Photomicrograph of a urine filtration membrane, 4× objective.
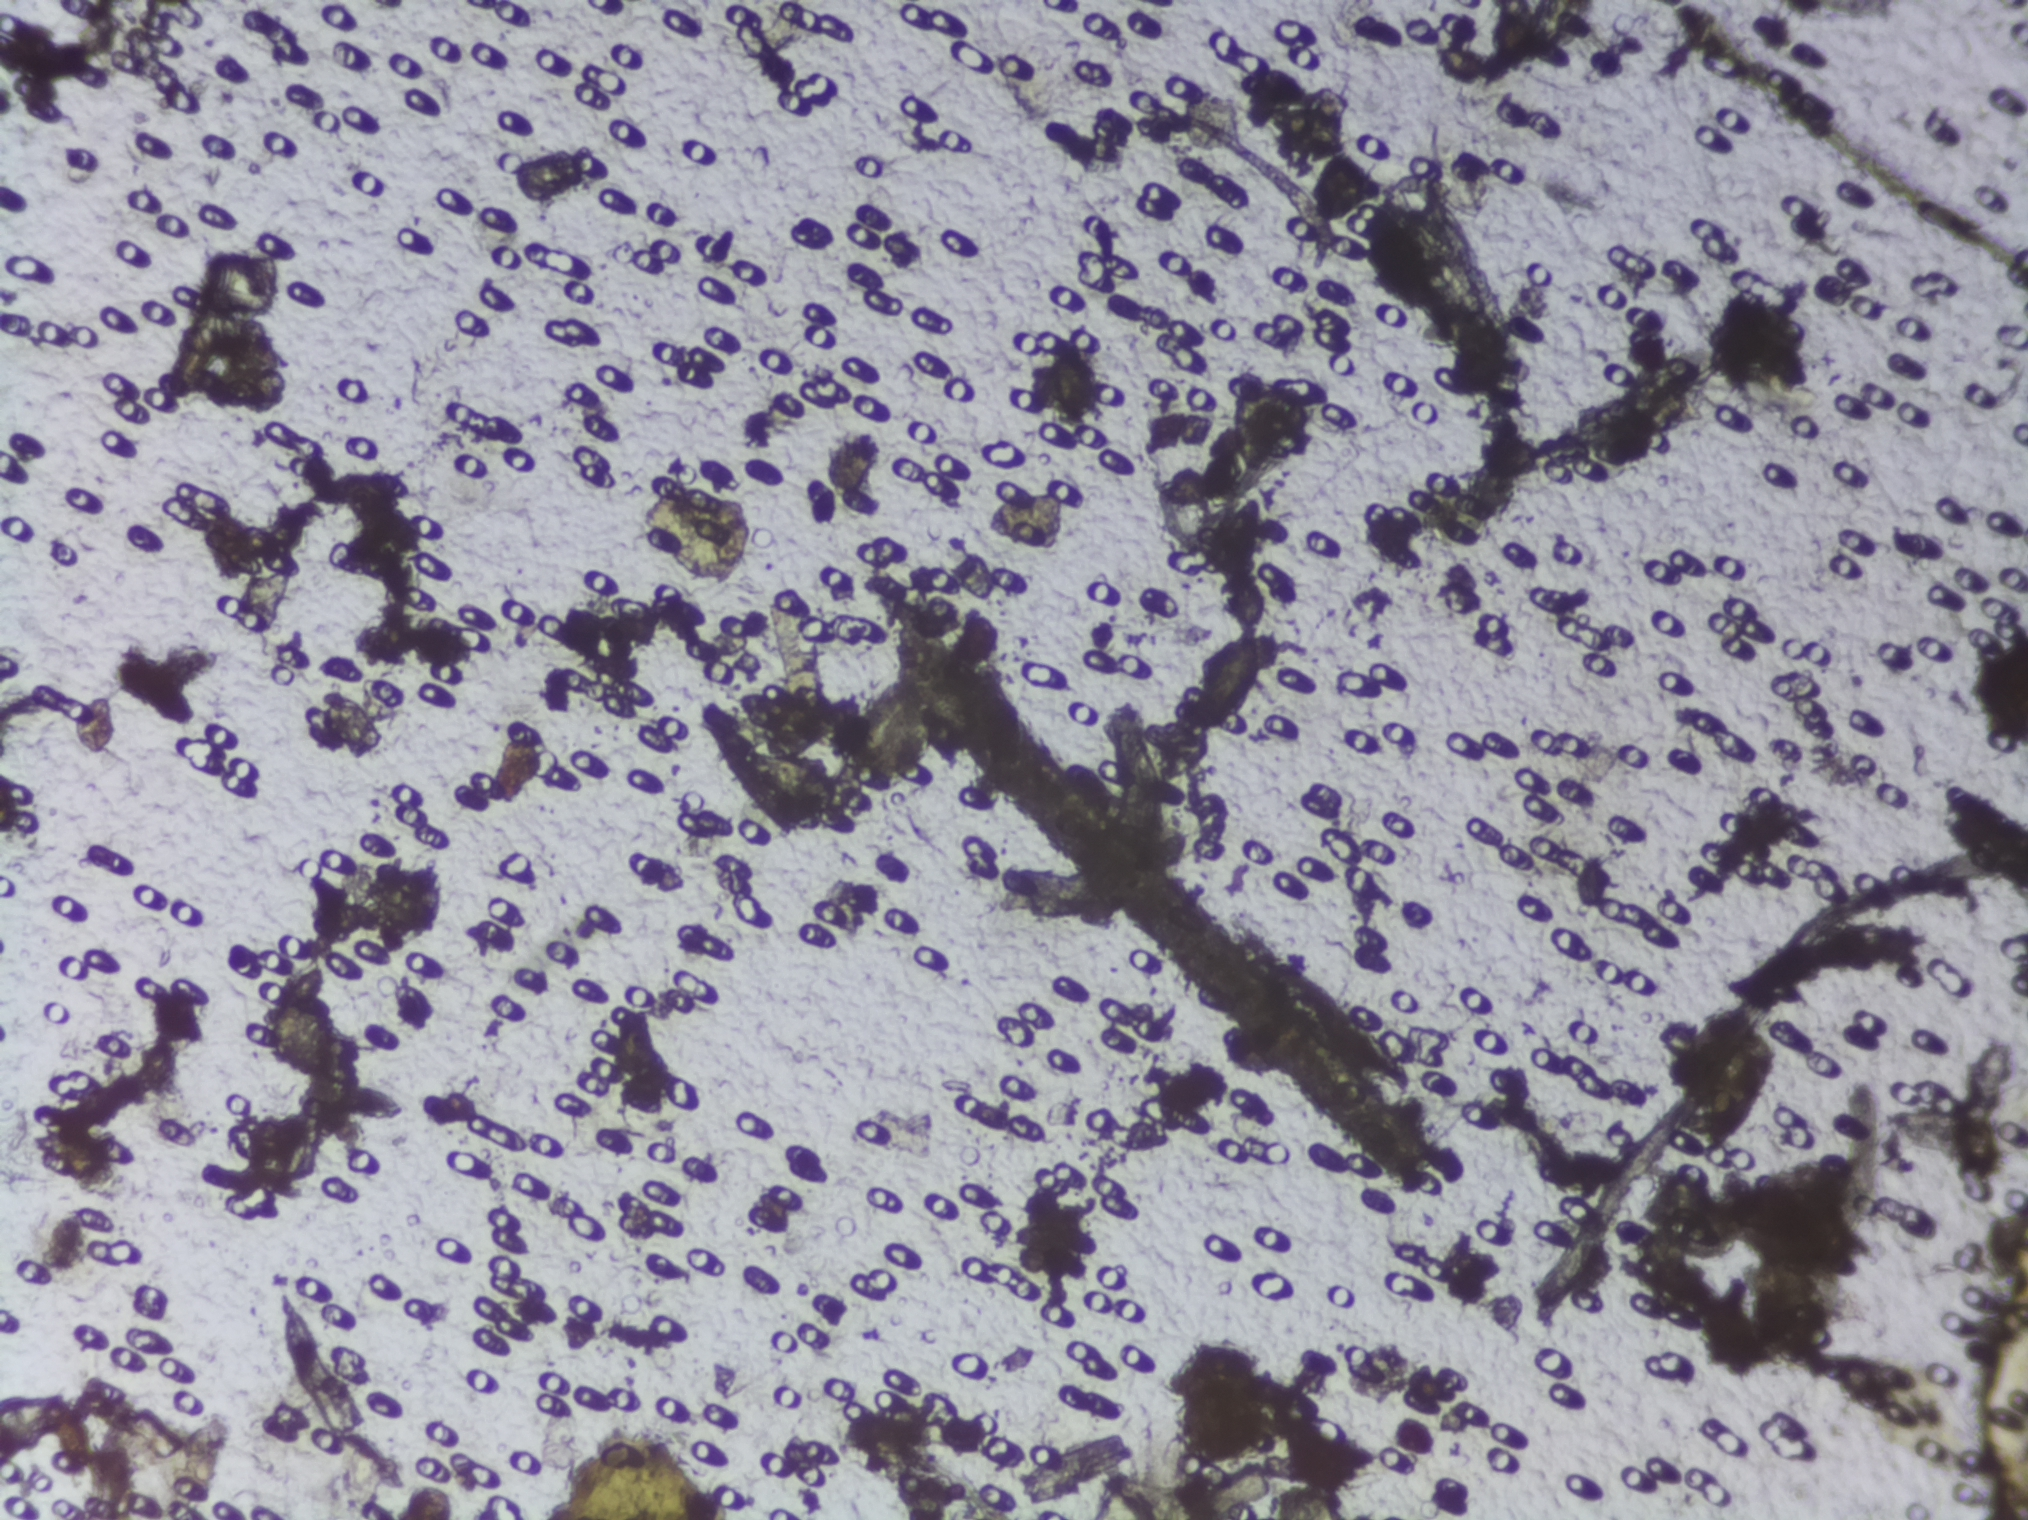
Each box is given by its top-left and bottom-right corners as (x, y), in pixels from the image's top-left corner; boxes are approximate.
The expert annotation outlines Schistosoma eggs at top-left (377, 859), bottom-right (444, 954); top-left (1180, 625), bottom-right (1259, 734); top-left (1692, 1032), bottom-right (1775, 1159) (left to right). Eggs that touch can end up inside the same outlined area.